Photomicrograph of a urine filtration membrane, 4× objective.
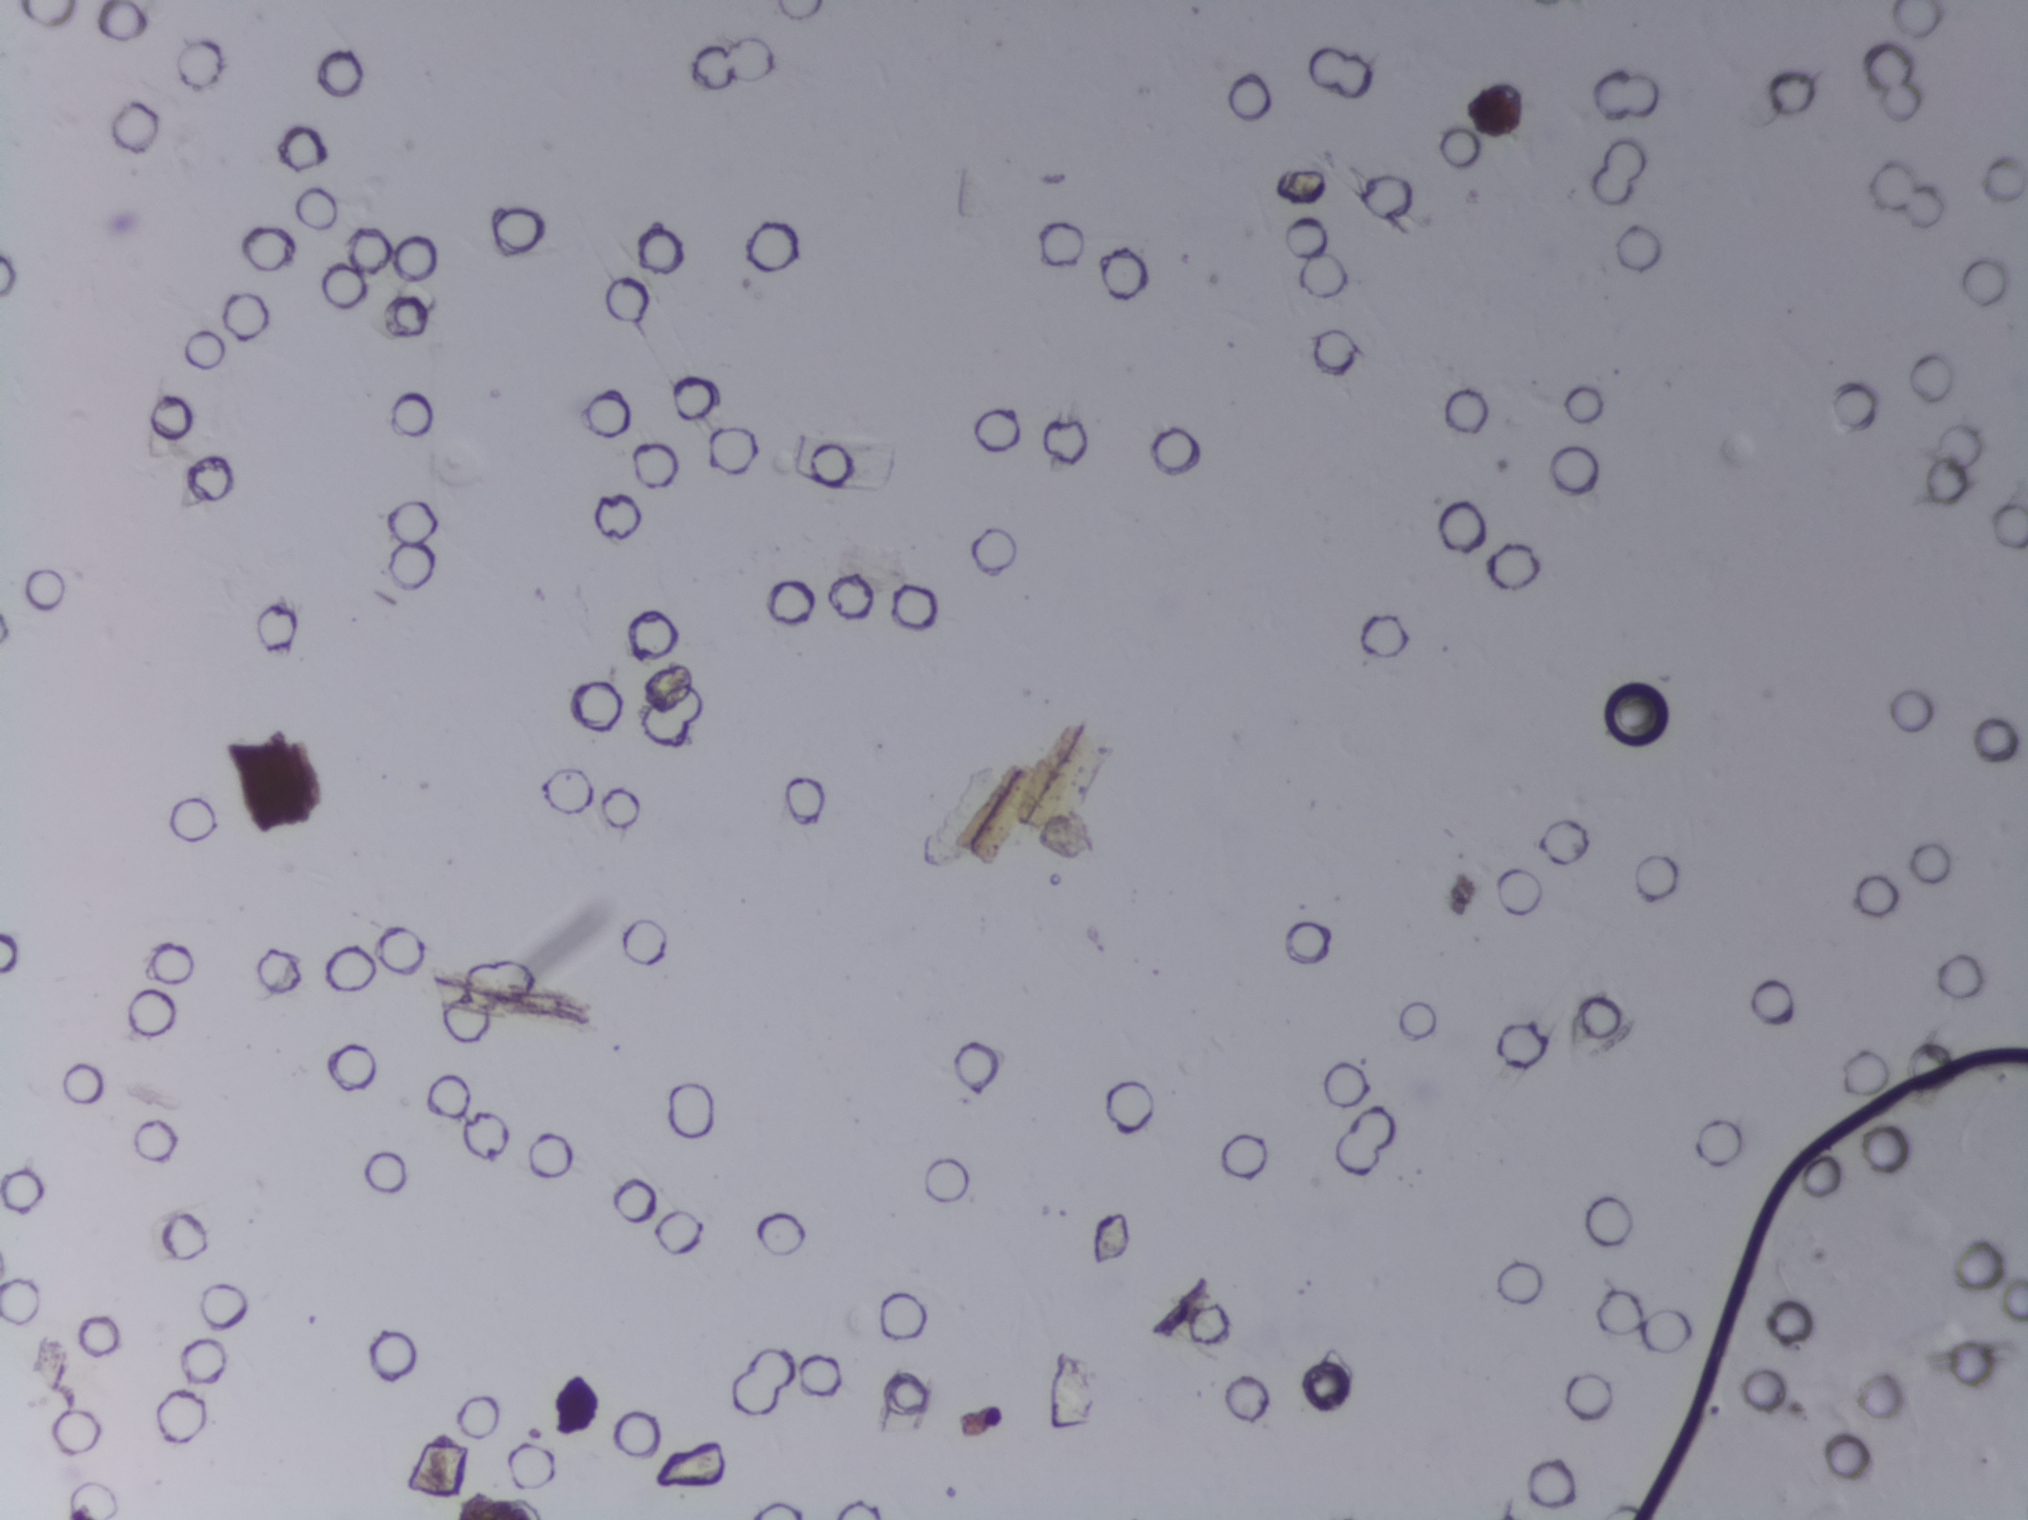
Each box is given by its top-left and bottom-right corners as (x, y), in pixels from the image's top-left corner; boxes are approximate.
No Schistosoma egg is outlined in this image's expert annotation.